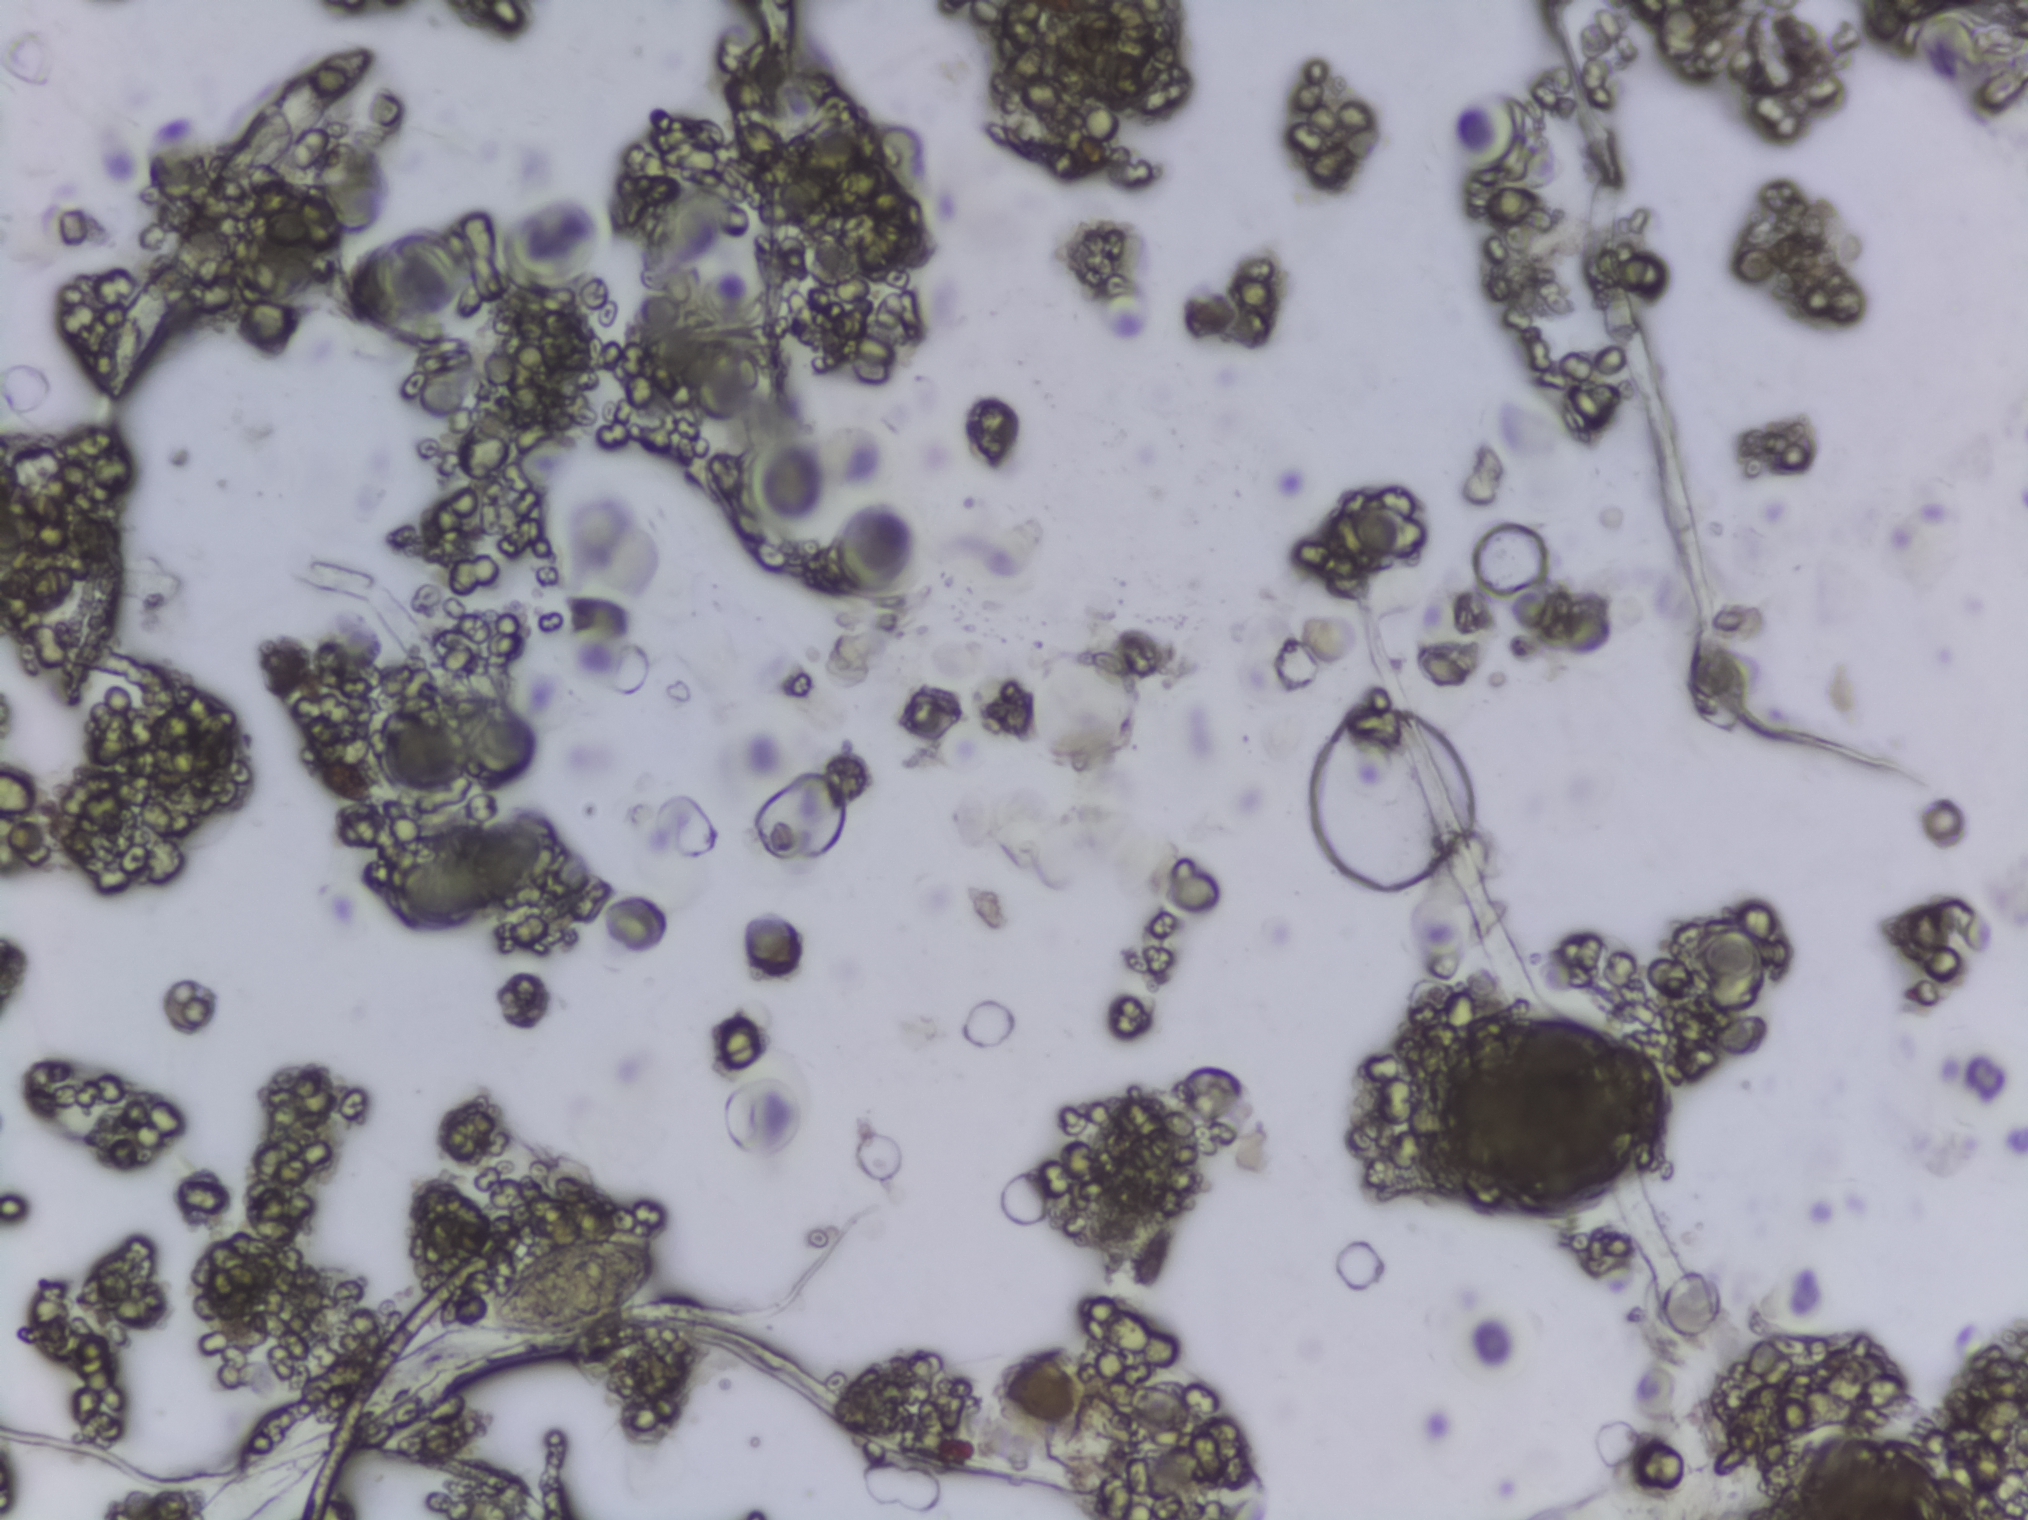
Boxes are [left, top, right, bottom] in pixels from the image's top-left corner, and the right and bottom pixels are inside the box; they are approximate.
{"schistosoma_egg_areas_xyxy_px": [[467, 1232, 661, 1344]]}
Eggs that touch can end up inside the same outlined area.
Photomicrograph of a urine filtration membrane, 4× objective. The field of view is about 1.5 mm × 1.1 mm.